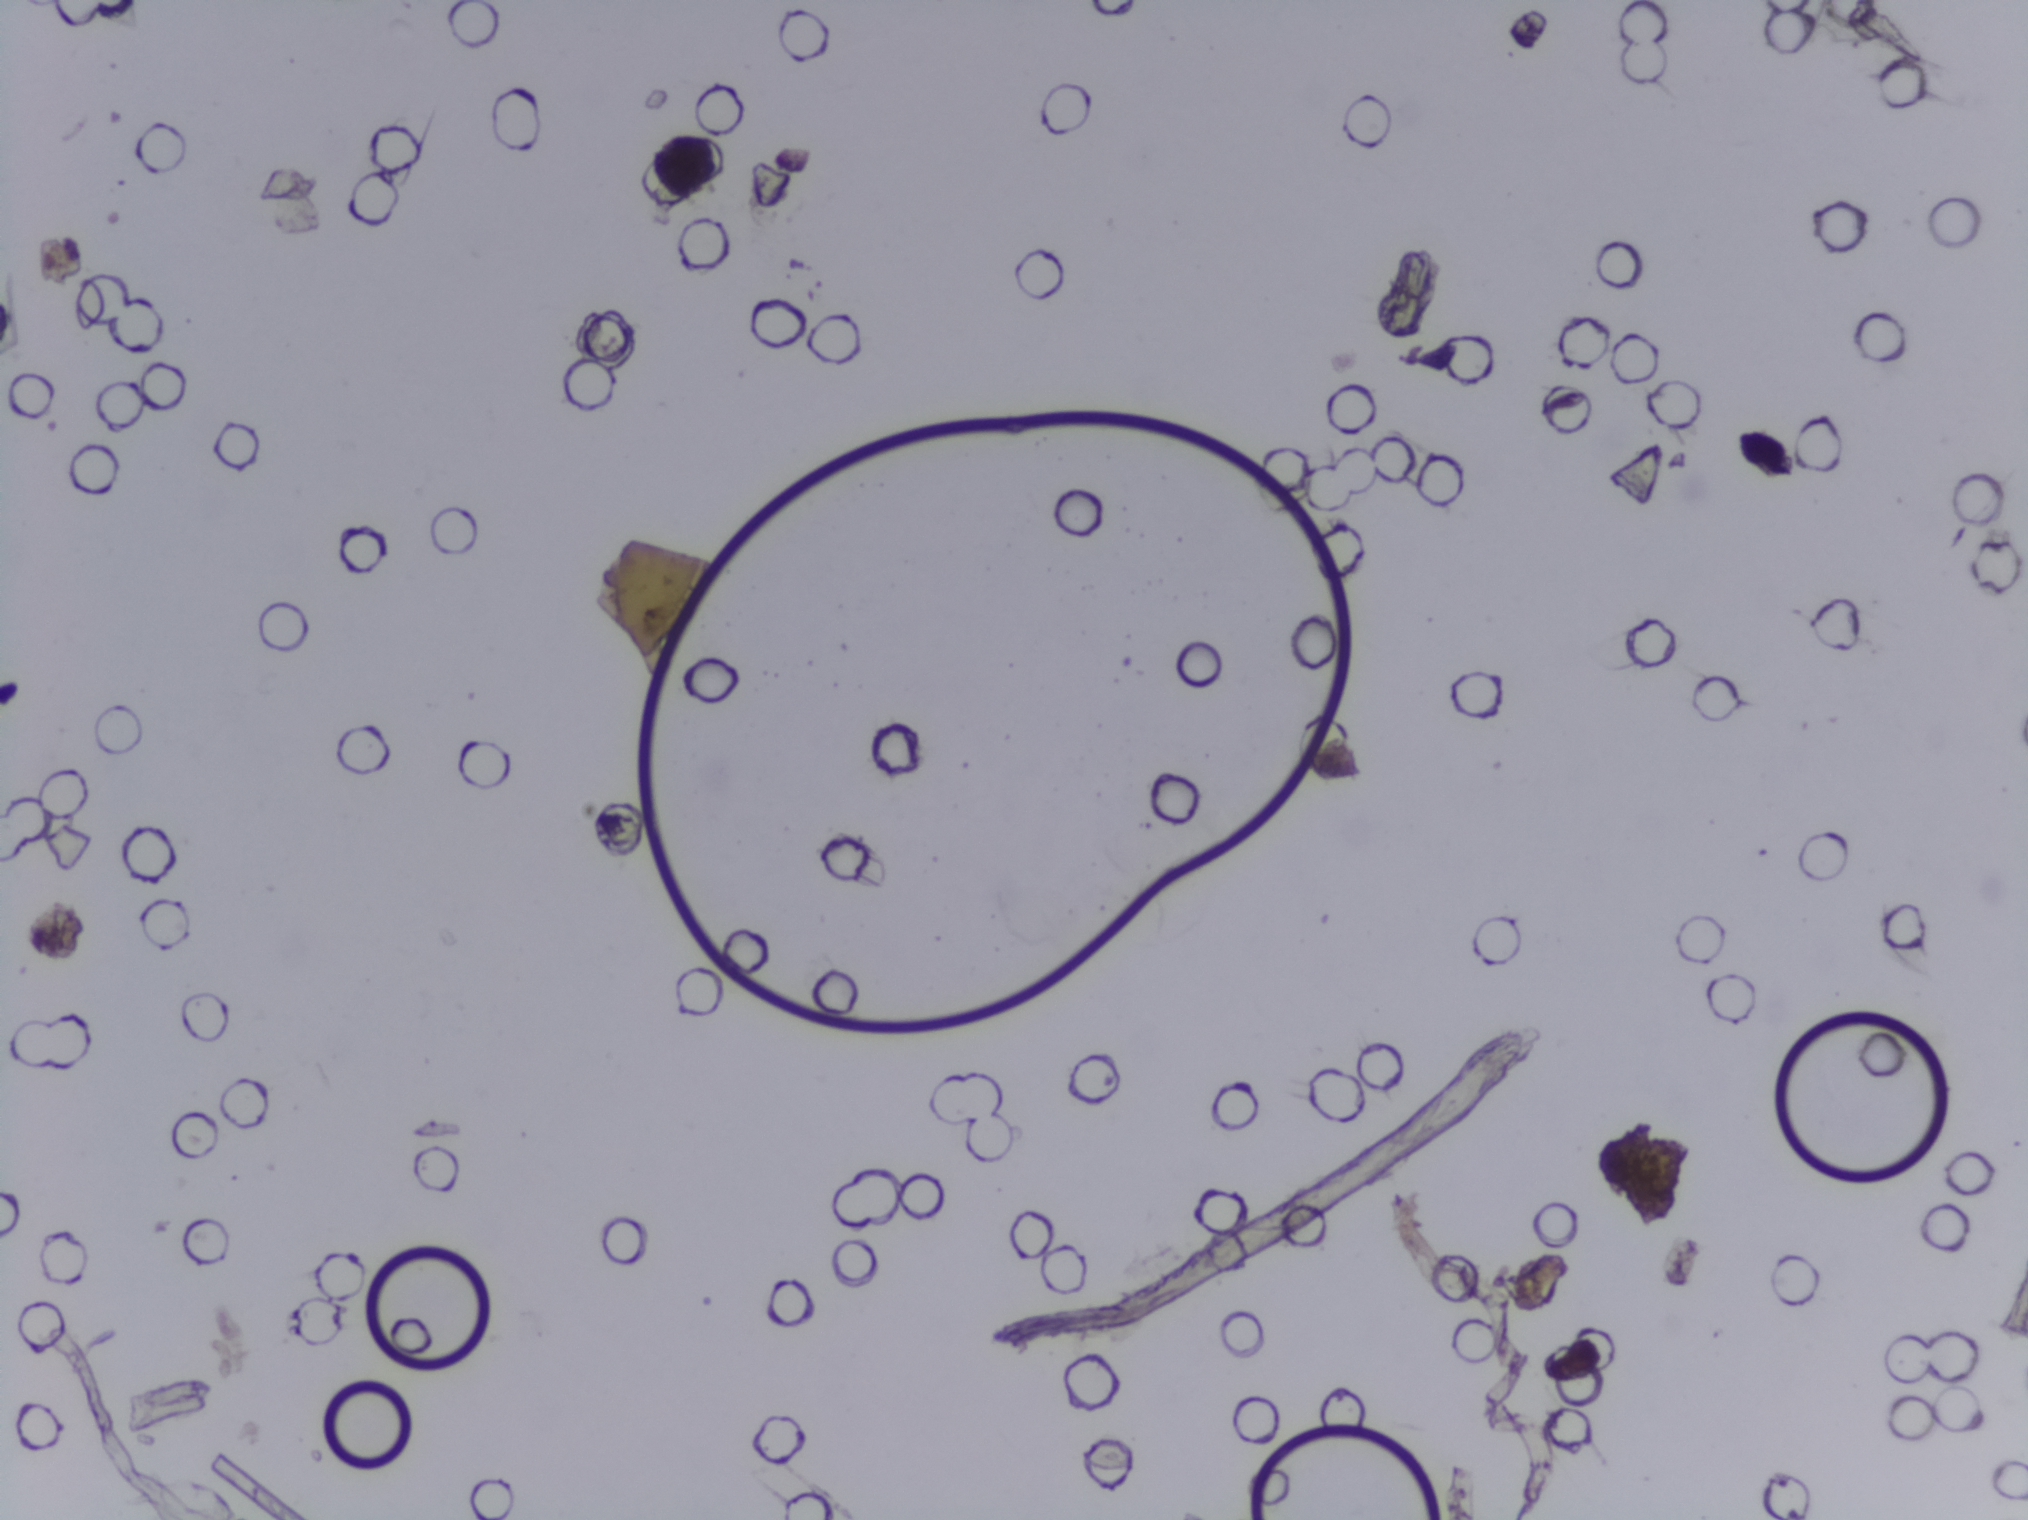
Urine filter membrane photographed through a 4× microscope objective.
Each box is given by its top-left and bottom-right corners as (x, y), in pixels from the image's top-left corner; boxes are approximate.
No area of this image was outlined as a Schistosoma egg.